Urine filtration membrane under a 4× objective, photographed by an automated digital microscope.
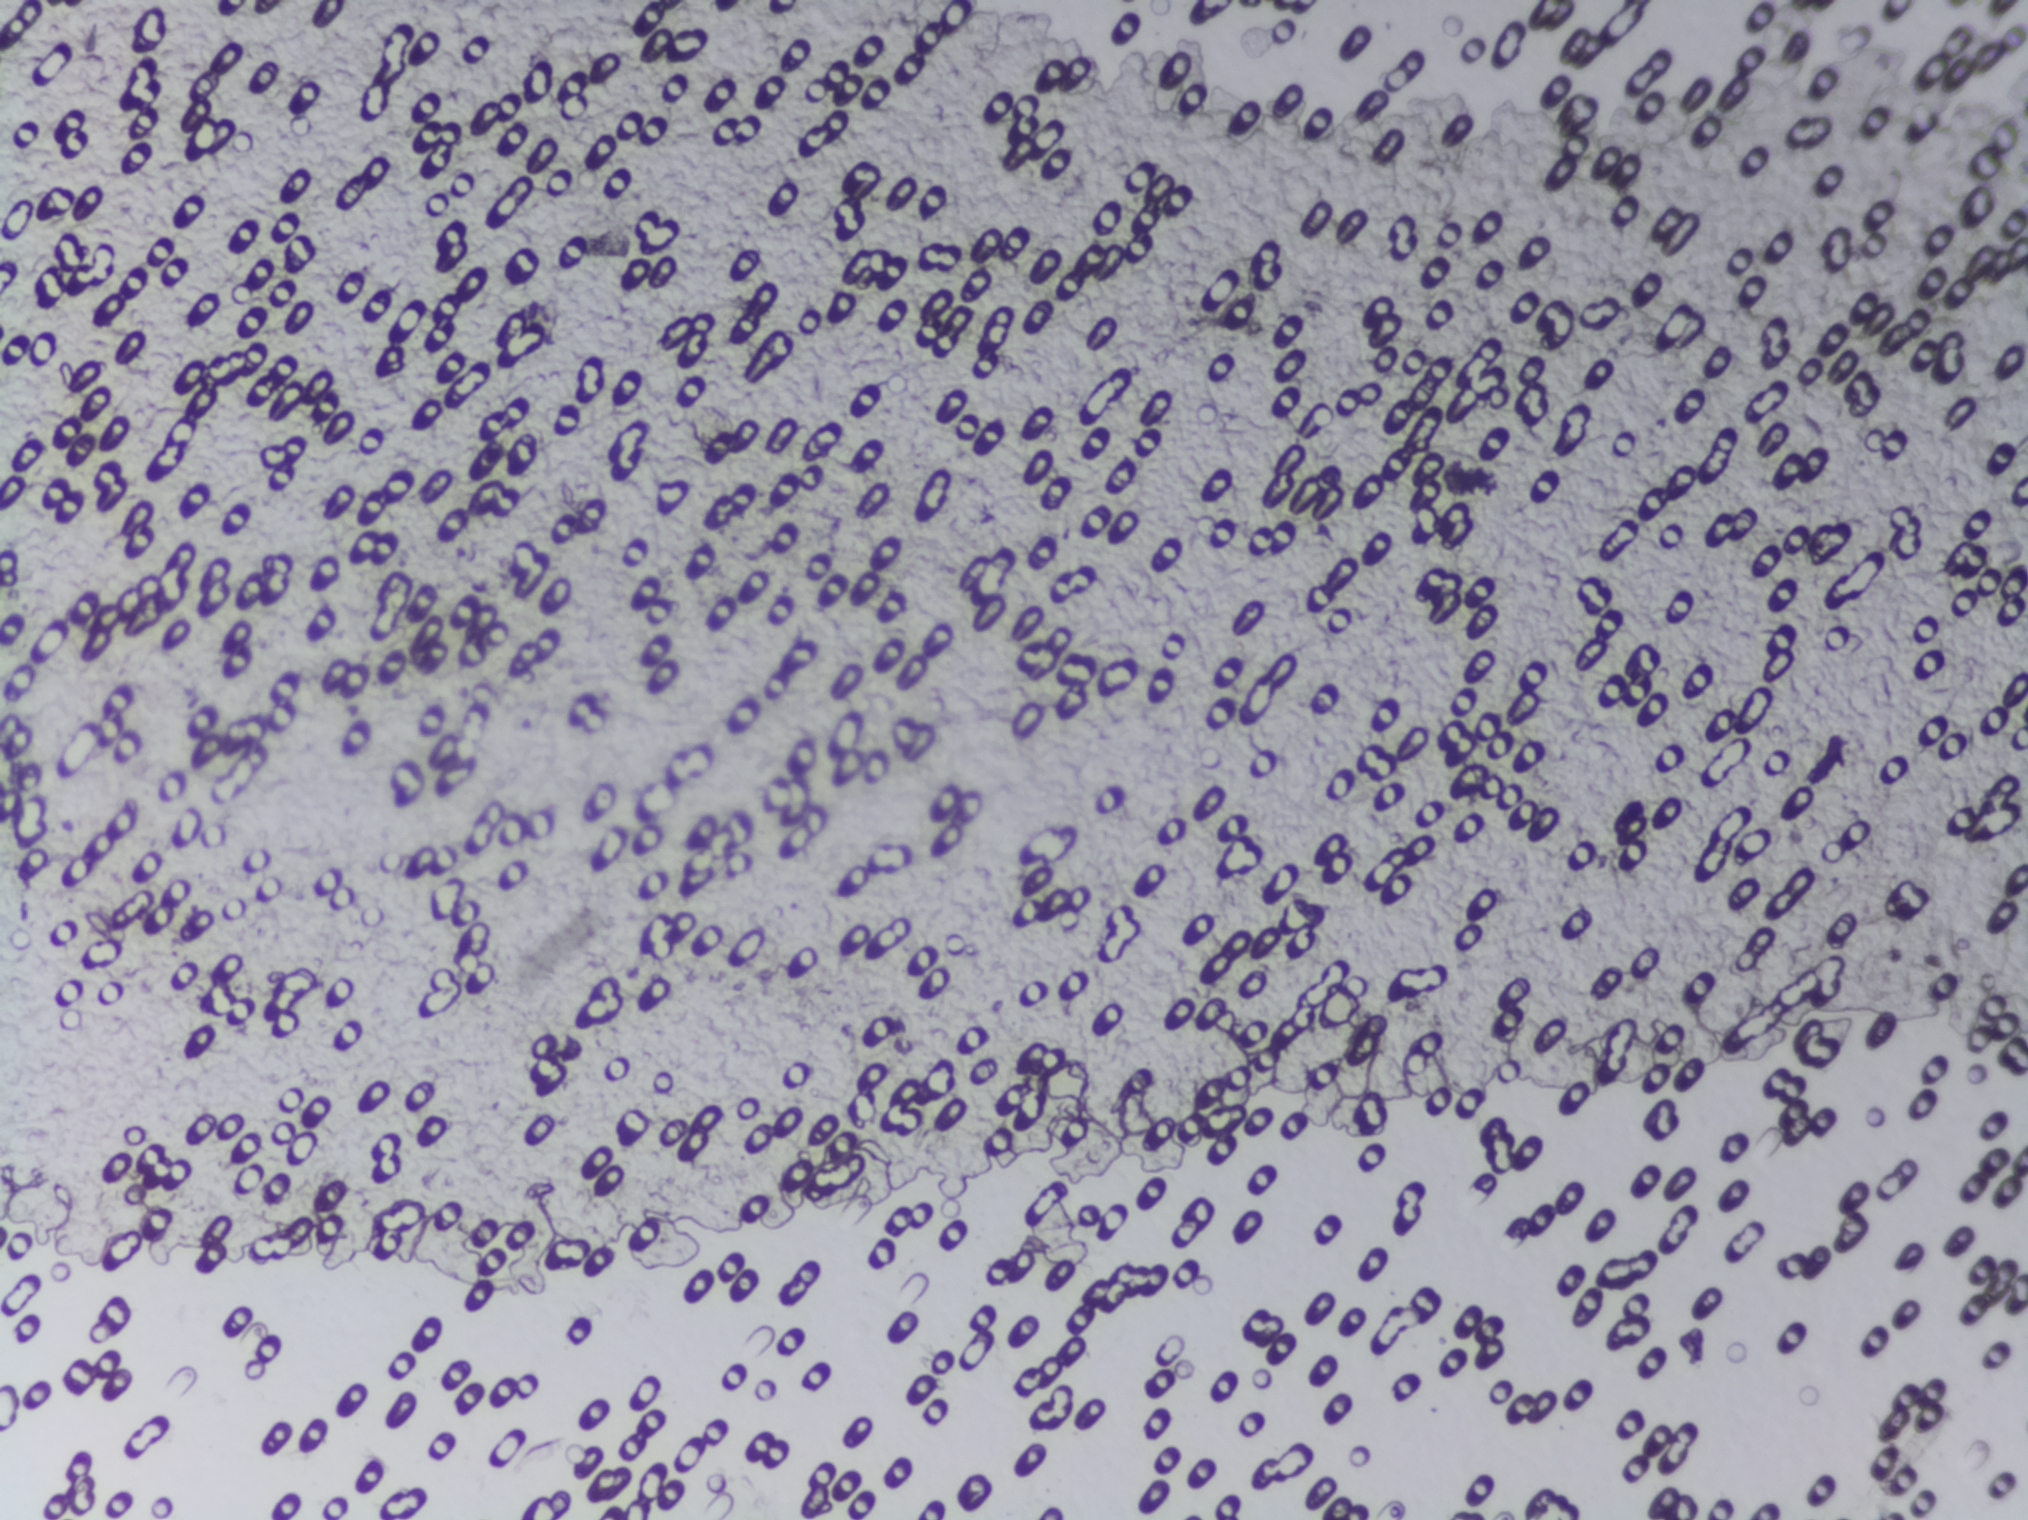
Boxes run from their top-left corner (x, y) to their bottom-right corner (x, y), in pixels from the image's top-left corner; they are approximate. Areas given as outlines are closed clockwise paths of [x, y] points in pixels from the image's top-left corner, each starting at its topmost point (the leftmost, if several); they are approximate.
The expert annotation outlines no Schistosoma egg in this image.